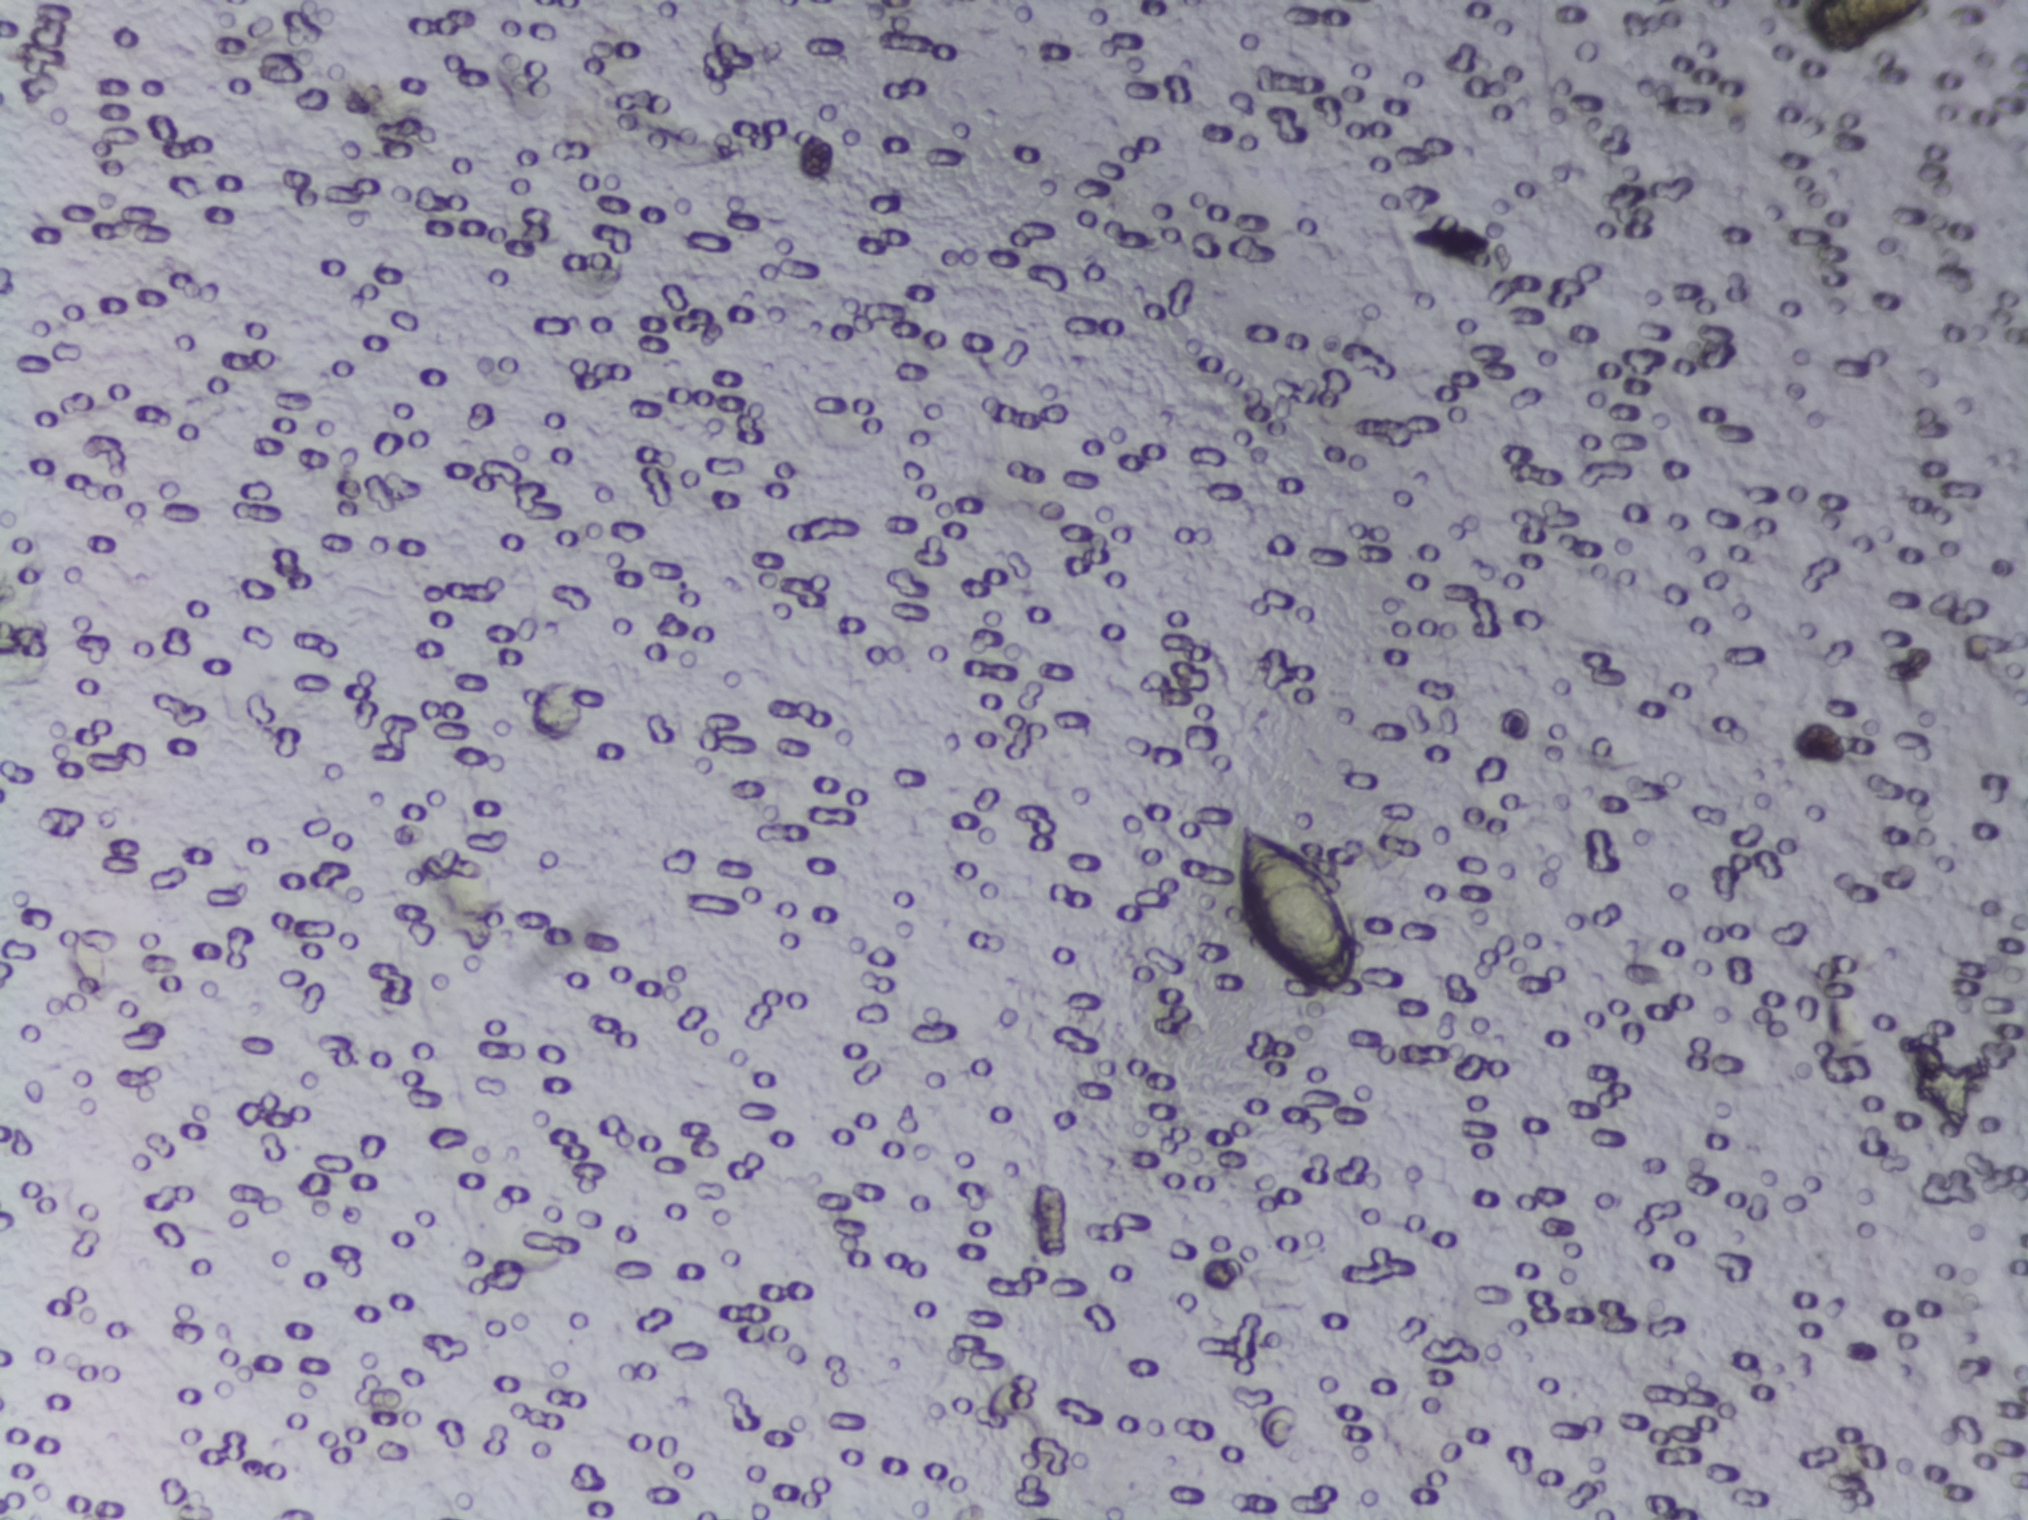
Urine filtration membrane under a 4× objective, photographed by an automated digital microscope. Field of view: about 1.5 mm wide and 1.1 mm high.
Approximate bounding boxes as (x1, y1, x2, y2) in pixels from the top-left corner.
Schistosoma eggs are outlined in two areas of this image, listed from left to right: (1234, 820, 1363, 1001) and (1801, 0, 1928, 54) (reaching the top edge of the frame). A single outlined area may contain several eggs. Any one outlined egg may, rarely, be S. mansoni rather than S. haematobium.